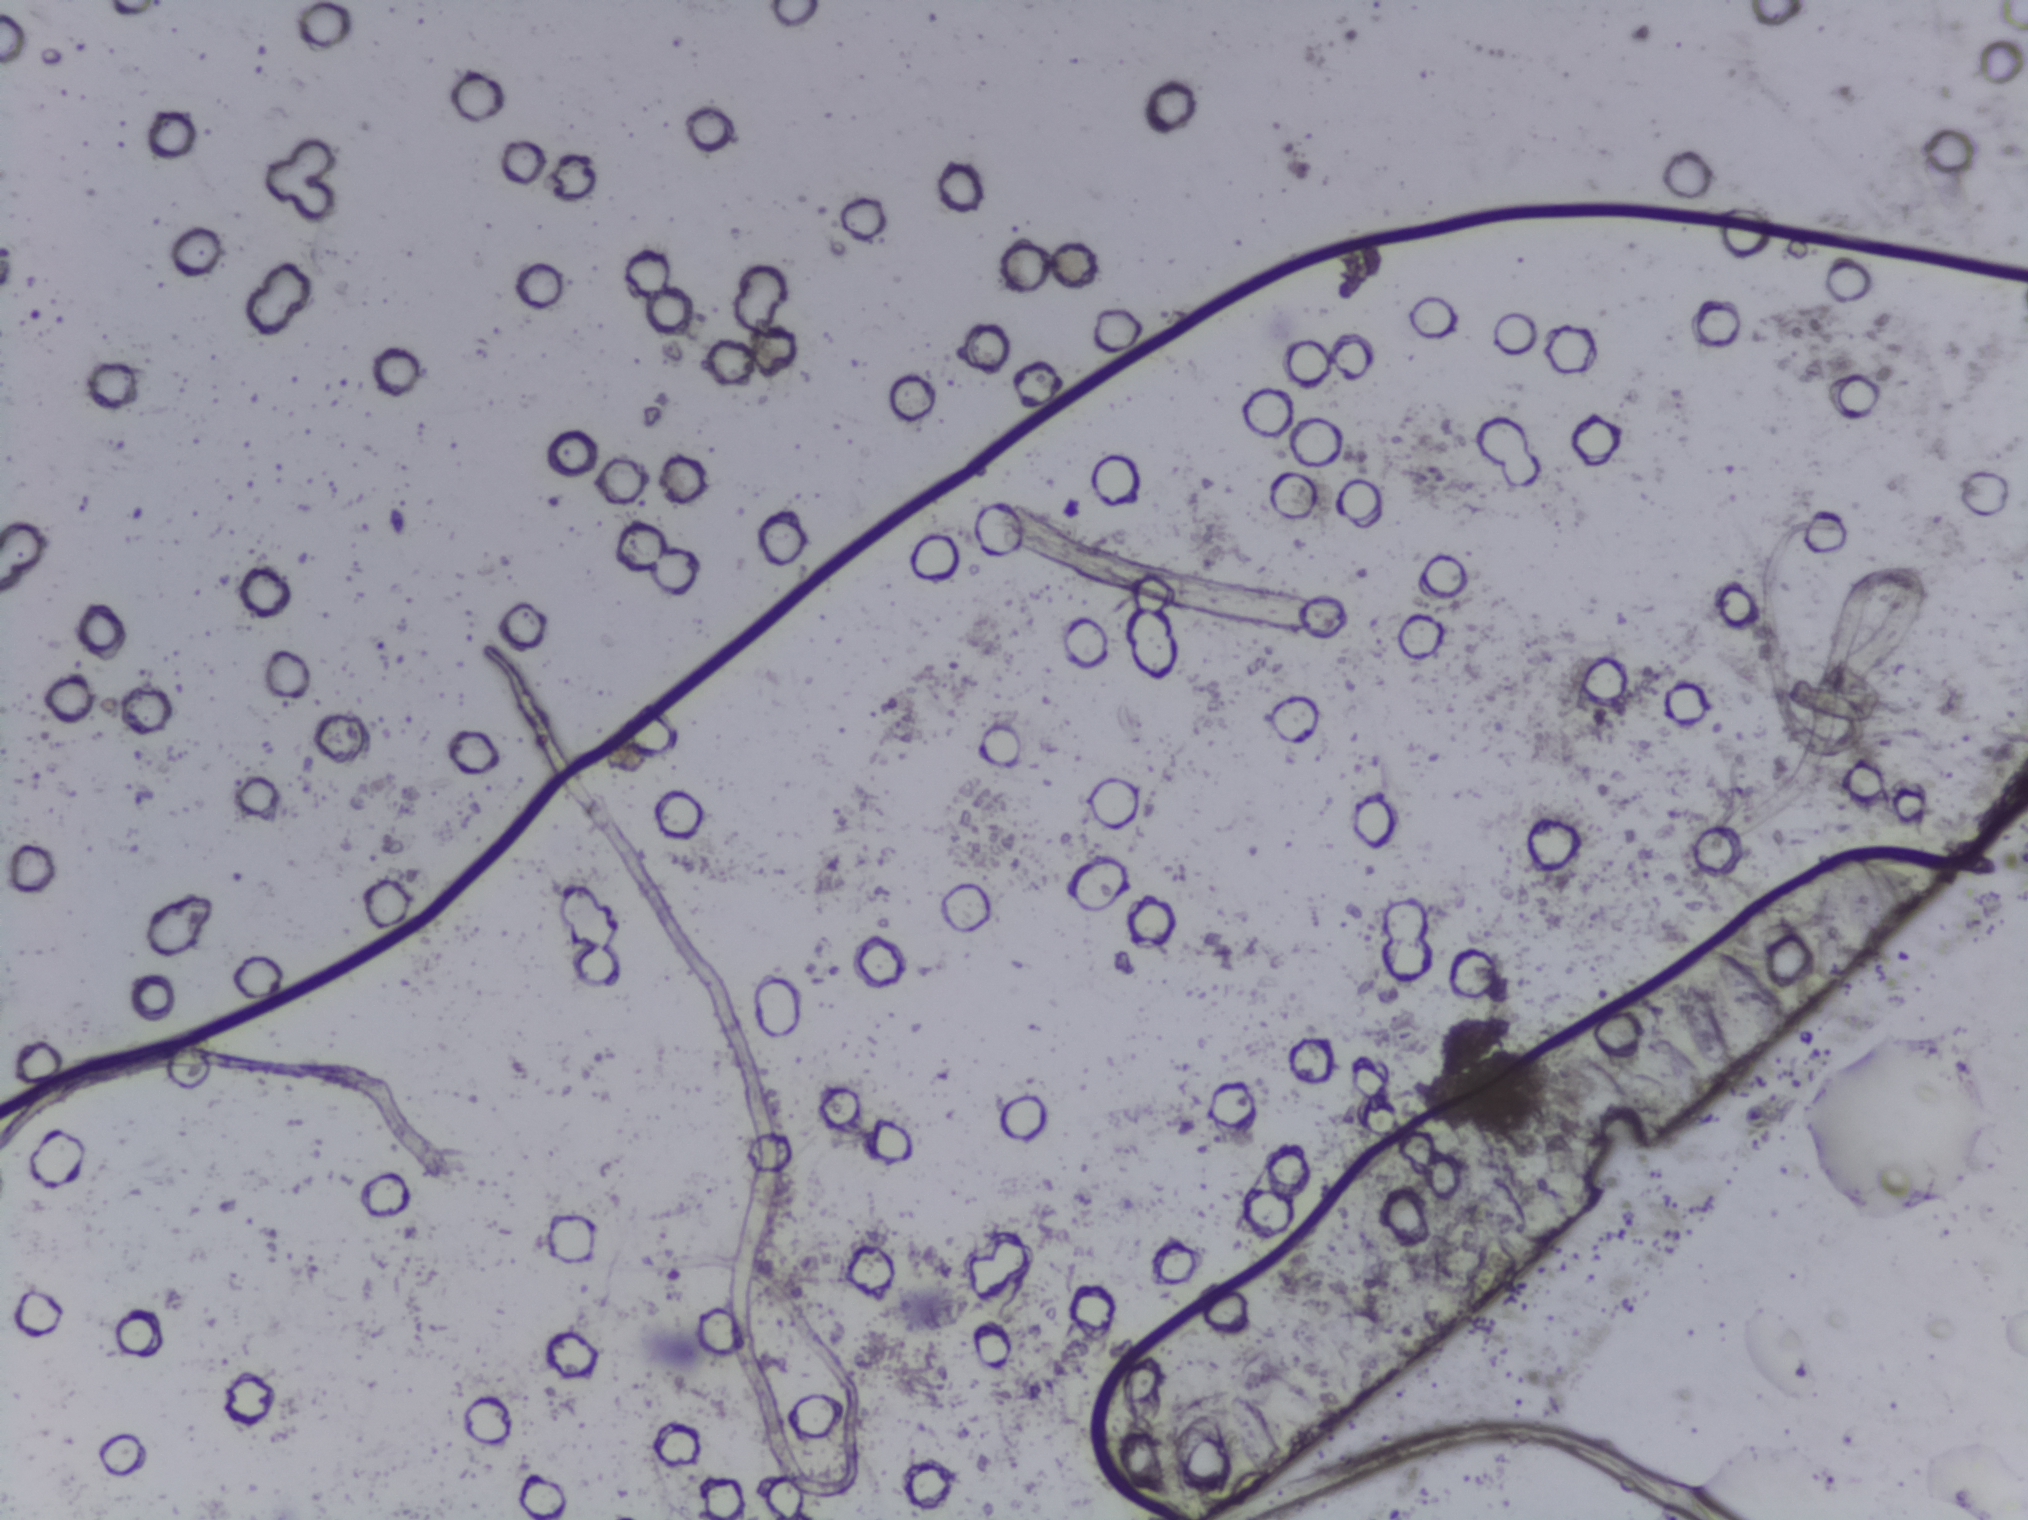
Microscope photograph (4× objective) of a membrane that a urine sample was filtered through. The field of view is about 1.5 mm × 1.1 mm.
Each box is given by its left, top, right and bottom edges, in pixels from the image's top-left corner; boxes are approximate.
Schistosoma eggs: none outlined.